Microscope photograph (4× objective) of a membrane that a urine sample was filtered through. The image covers about 1.5 × 1.1 mm of the membrane.
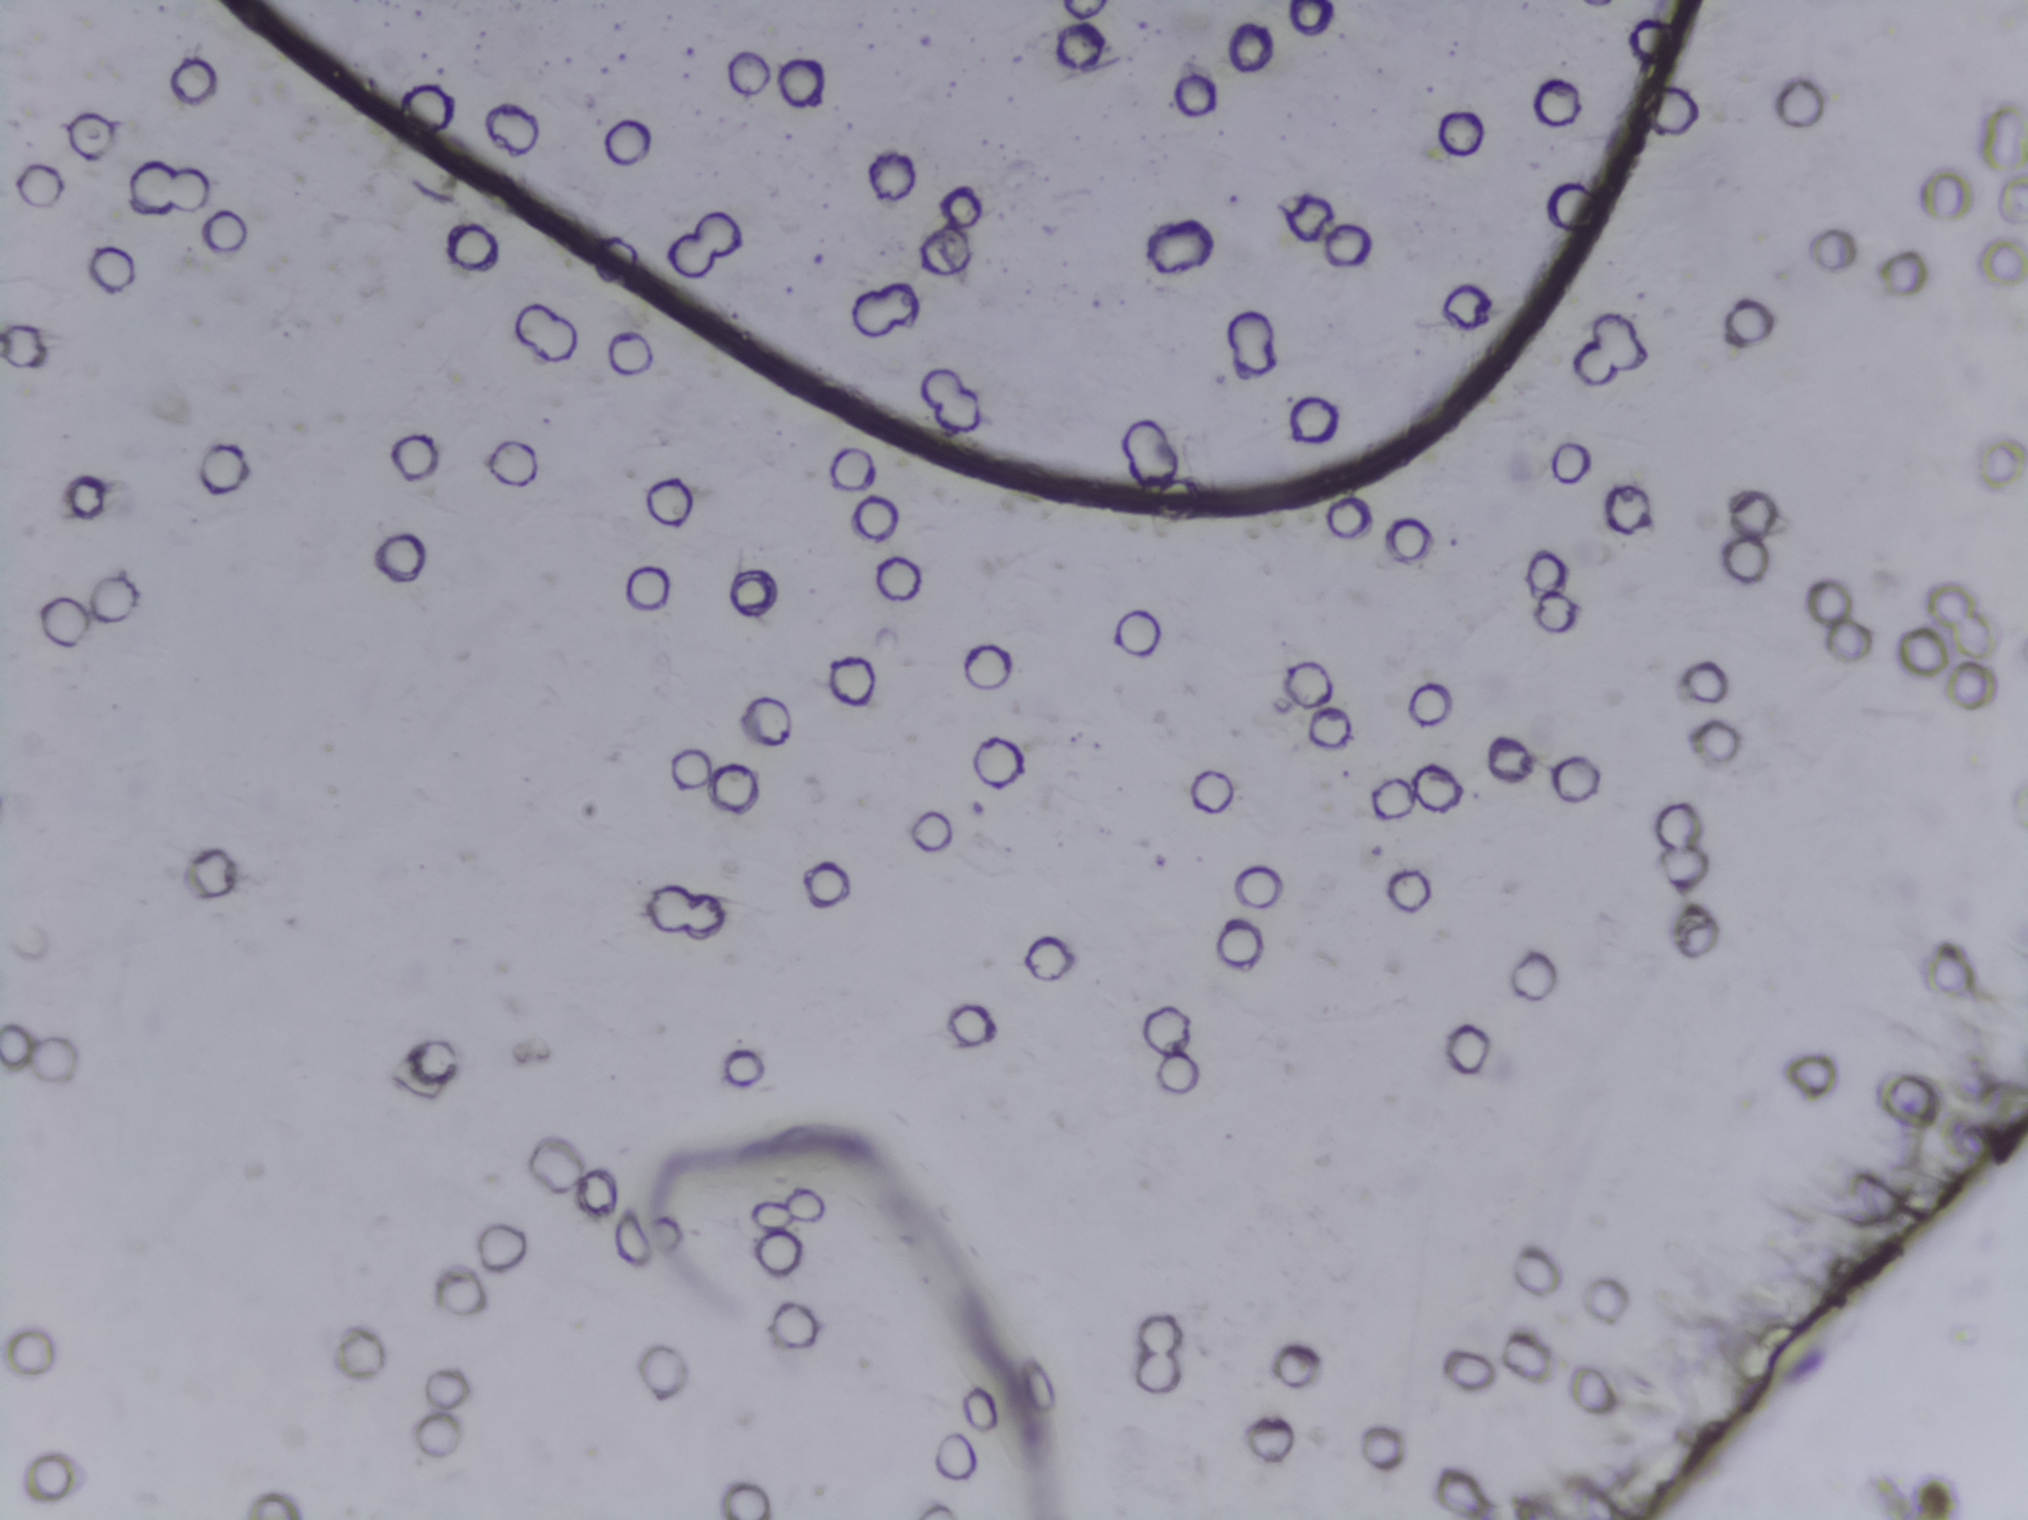
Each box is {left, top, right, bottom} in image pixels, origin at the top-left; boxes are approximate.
Schistosoma eggs: none outlined.